Microscope photograph (4× objective) of a membrane that a urine sample was filtered through. Field of view: about 1.5 mm wide and 1.1 mm high.
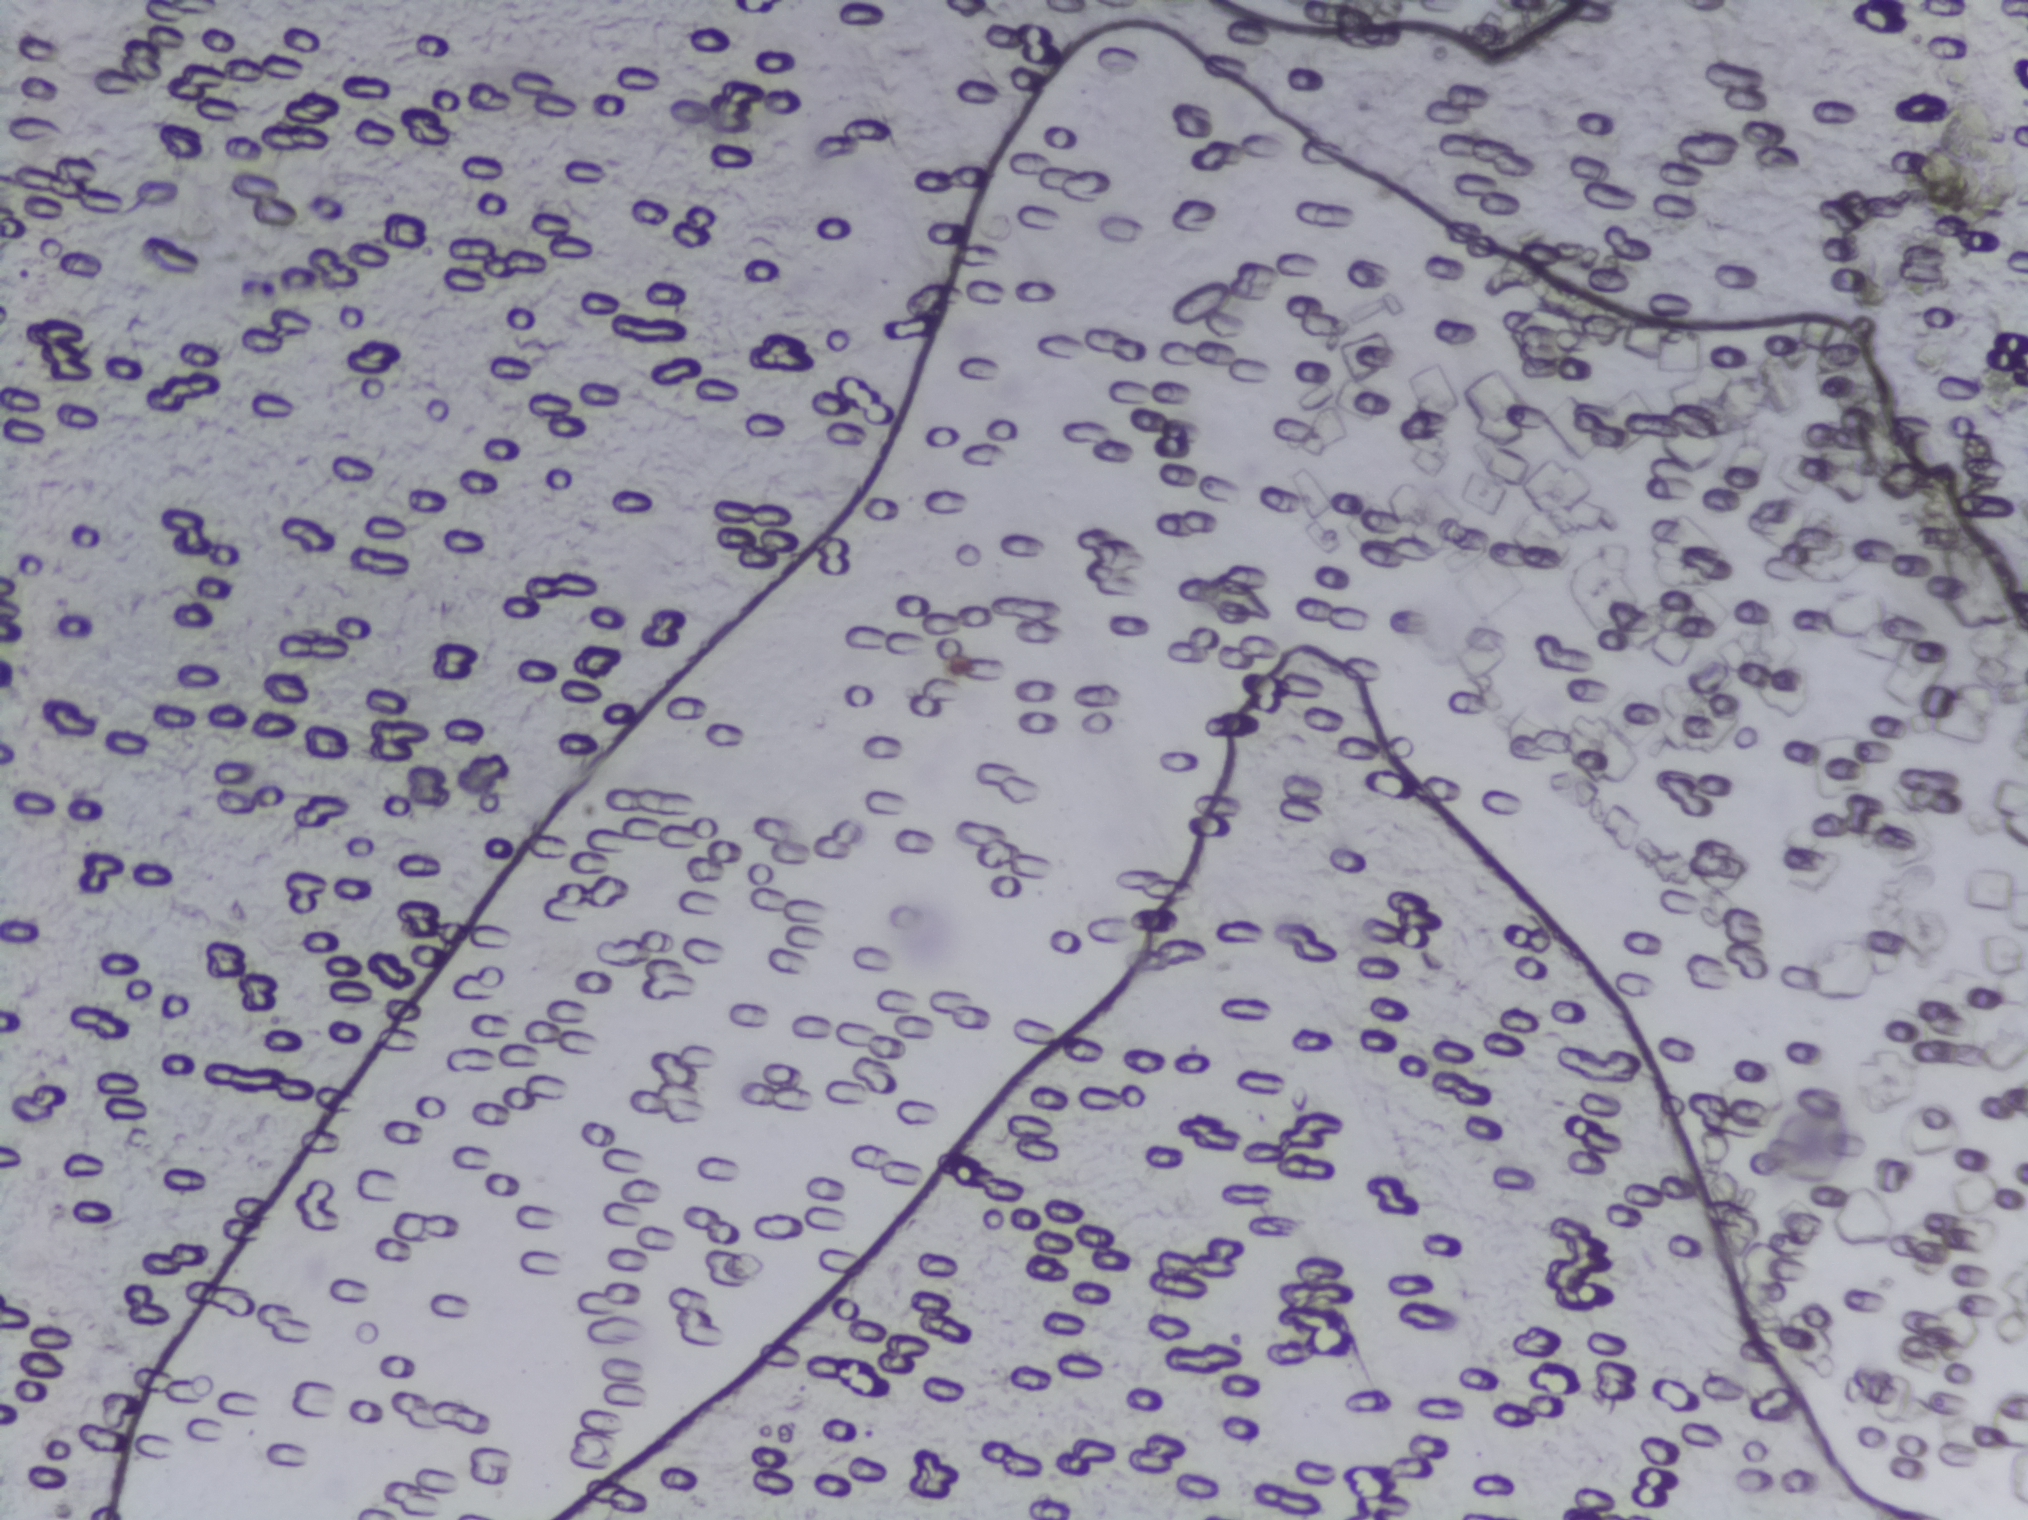
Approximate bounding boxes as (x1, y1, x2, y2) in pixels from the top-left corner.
No Schistosoma egg is outlined in this image's expert annotation.